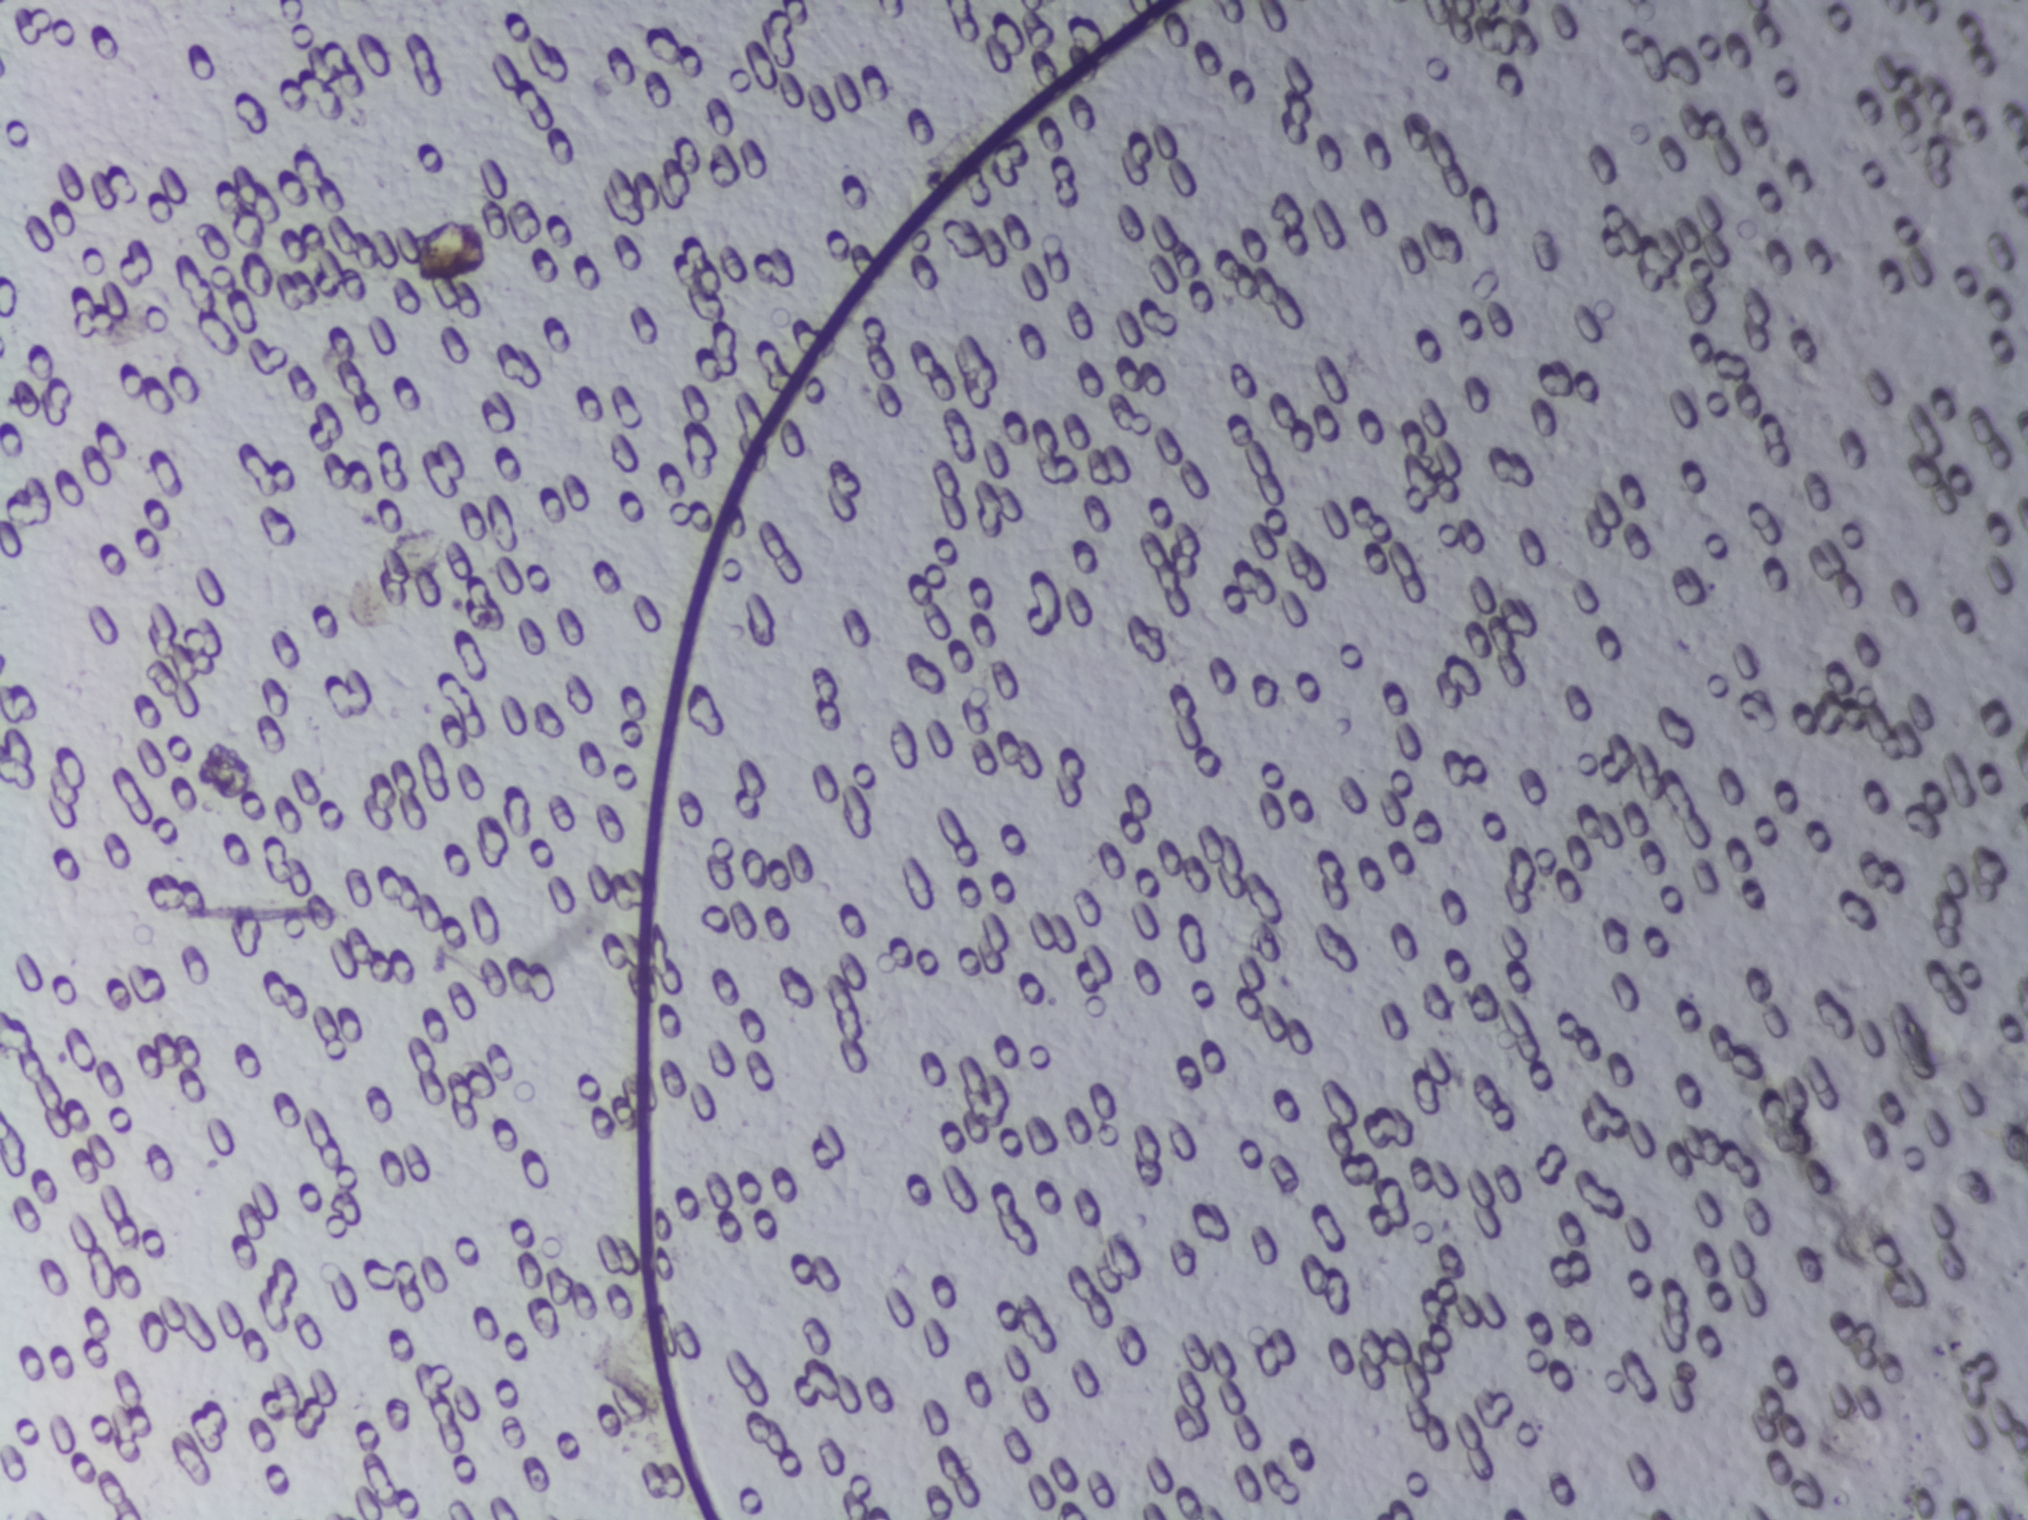
Urine filter membrane photographed through a 4× microscope objective. The field of view is about 1.5 mm × 1.1 mm.
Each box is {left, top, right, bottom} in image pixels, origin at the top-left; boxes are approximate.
No area of this image was outlined as a Schistosoma egg.